Urine filter membrane photographed through a 4× microscope objective. The field of view is about 1.5 mm × 1.1 mm.
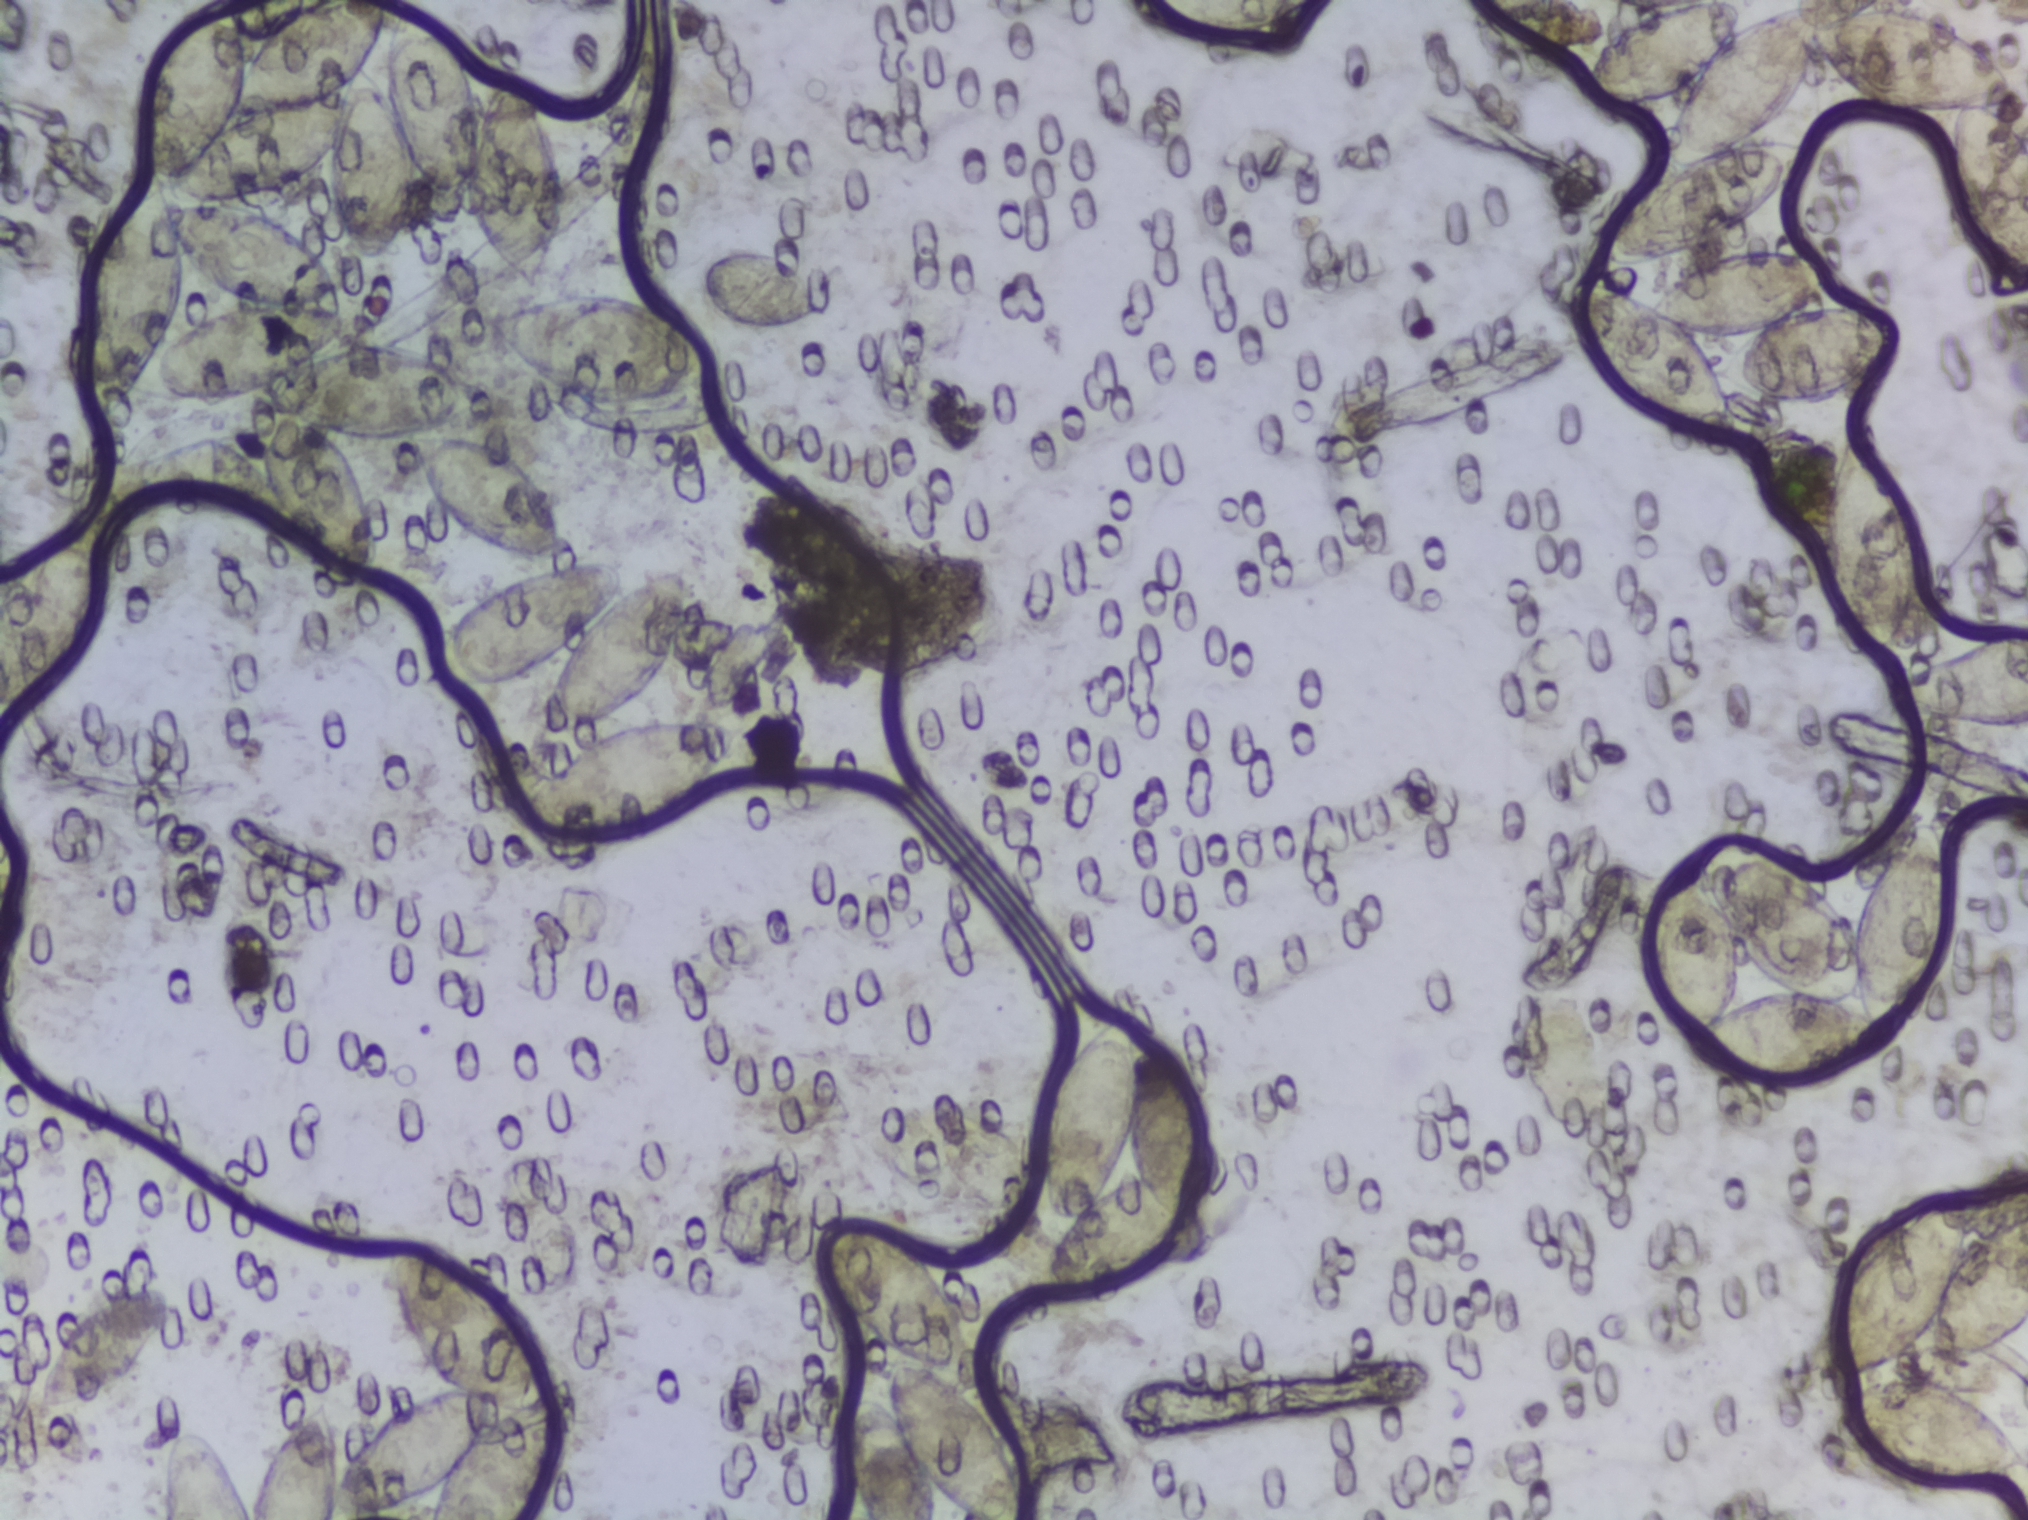
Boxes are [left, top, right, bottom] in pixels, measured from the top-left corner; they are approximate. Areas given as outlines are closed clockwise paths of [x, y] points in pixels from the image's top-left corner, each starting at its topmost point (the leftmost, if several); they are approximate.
Areas outlined as Schistosoma eggs, left to right:
1. box [0, 521, 115, 705] (reaching the left edge of the frame)
2. box [38, 1284, 173, 1412]
3. outline [349, 0], [386, 0], [369, 60], [383, 84], [396, 7], [418, 4], [461, 47], [480, 105], [503, 79], [538, 96], [565, 189], [547, 285], [531, 293], [515, 283], [473, 231], [466, 199], [451, 200], [417, 173], [408, 222], [391, 259], [381, 265], [361, 266], [342, 244], [327, 198], [325, 160], [253, 197], [202, 202], [281, 218], [328, 259], [344, 310], [353, 318], [351, 332], [329, 355], [360, 345], [407, 347], [493, 389], [491, 406], [437, 431], [510, 455], [552, 509], [564, 544], [558, 559], [503, 559], [454, 528], [430, 502], [407, 441], [328, 437], [341, 446], [363, 490], [378, 552], [370, 587], [343, 586], [305, 565], [275, 512], [237, 522], [198, 516], [141, 494], [125, 479], [122, 460], [128, 452], [173, 434], [216, 439], [259, 467], [248, 425], [252, 393], [177, 403], [149, 393], [145, 382], [116, 416], [89, 414], [82, 401], [76, 329], [92, 255], [123, 196], [149, 184], [141, 165], [141, 104], [158, 52], [187, 19], [219, 1], [230, 5], [242, 29], [247, 58], [289, 10] (eggs clustered together; reaching the top edge of the frame)
4. outline [404, 1242], [446, 1259], [508, 1306], [534, 1339], [543, 1377], [563, 1375], [572, 1384], [569, 1460], [539, 1500], [534, 1519], [428, 1519], [442, 1482], [358, 1517], [160, 1519], [172, 1436], [180, 1429], [198, 1428], [223, 1450], [251, 1513], [283, 1435], [310, 1408], [329, 1400], [335, 1477], [364, 1436], [392, 1413], [450, 1391], [433, 1377], [394, 1304], [394, 1257] (eggs clustered together; reaching the bottom edge of the frame)
5. box [422, 556, 694, 737]
6. box [477, 293, 716, 410]
7. box [513, 714, 752, 850]
8. box [701, 252, 827, 330]
9. box [820, 1219, 1035, 1519] (reaching the bottom edge of the frame)
10. box [1033, 1008, 1207, 1300]
11. box [1121, 0, 1310, 43] (reaching the top edge of the frame)
12. box [1561, 248, 1896, 453]
13. outline [1685, 0], [1733, 0], [1743, 13], [1742, 26], [1798, 0], [1823, 5], [1825, 15], [1895, 2], [1971, 33], [1991, 50], [2011, 83], [2014, 104], [2007, 109], [2027, 121], [2027, 300], [1963, 229], [1945, 175], [1945, 117], [1868, 107], [1816, 59], [1776, 128], [1766, 133], [1797, 136], [1804, 161], [1746, 225], [1644, 265], [1615, 271], [1583, 265], [1587, 244], [1625, 200], [1683, 167], [1665, 150], [1687, 89], [1638, 112], [1600, 112], [1584, 102], [1582, 78], [1612, 36] (eggs clustered together; reaching the top and right edges of the frame)
14. box [1649, 817, 1954, 1090] (eggs clustered together)
15. box [1814, 1194, 2027, 1385] (reaching the right edge of the frame)
16. box [1817, 418, 1926, 669]
17. box [1838, 1374, 2027, 1489] (reaching the right edge of the frame)
18. box [1885, 625, 2027, 730] (reaching the right edge of the frame)
An outlined area can hold more than one egg.